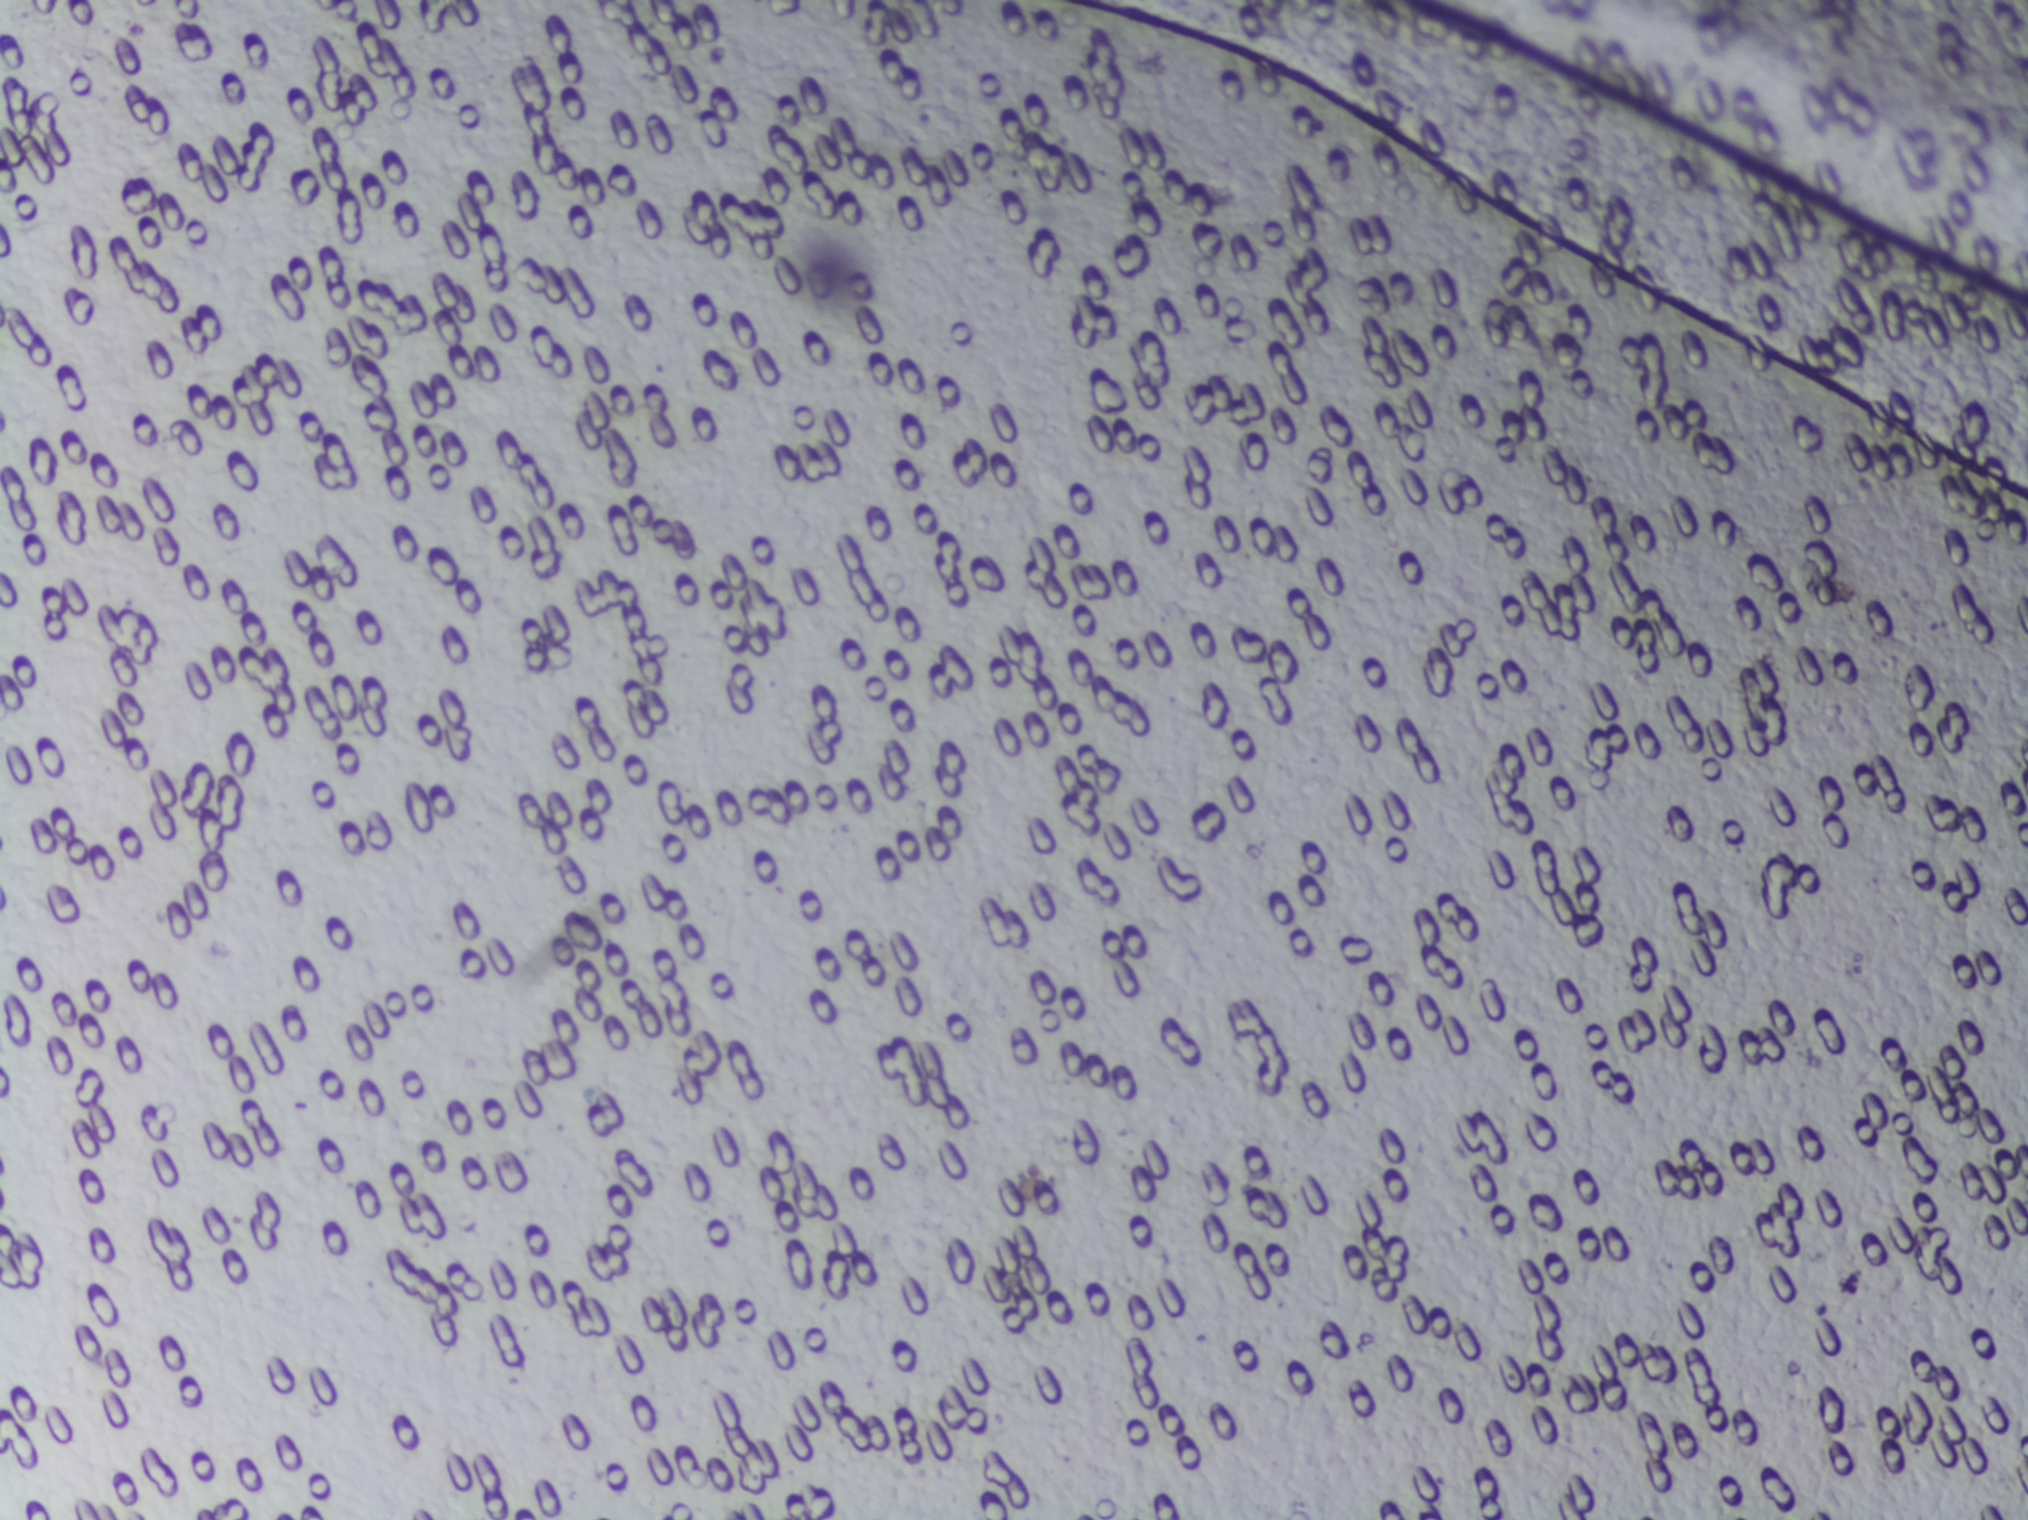
Photomicrograph of a urine filtration membrane, 4× objective.
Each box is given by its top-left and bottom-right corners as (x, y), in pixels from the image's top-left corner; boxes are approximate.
The expert annotation outlines no Schistosoma egg in this image.